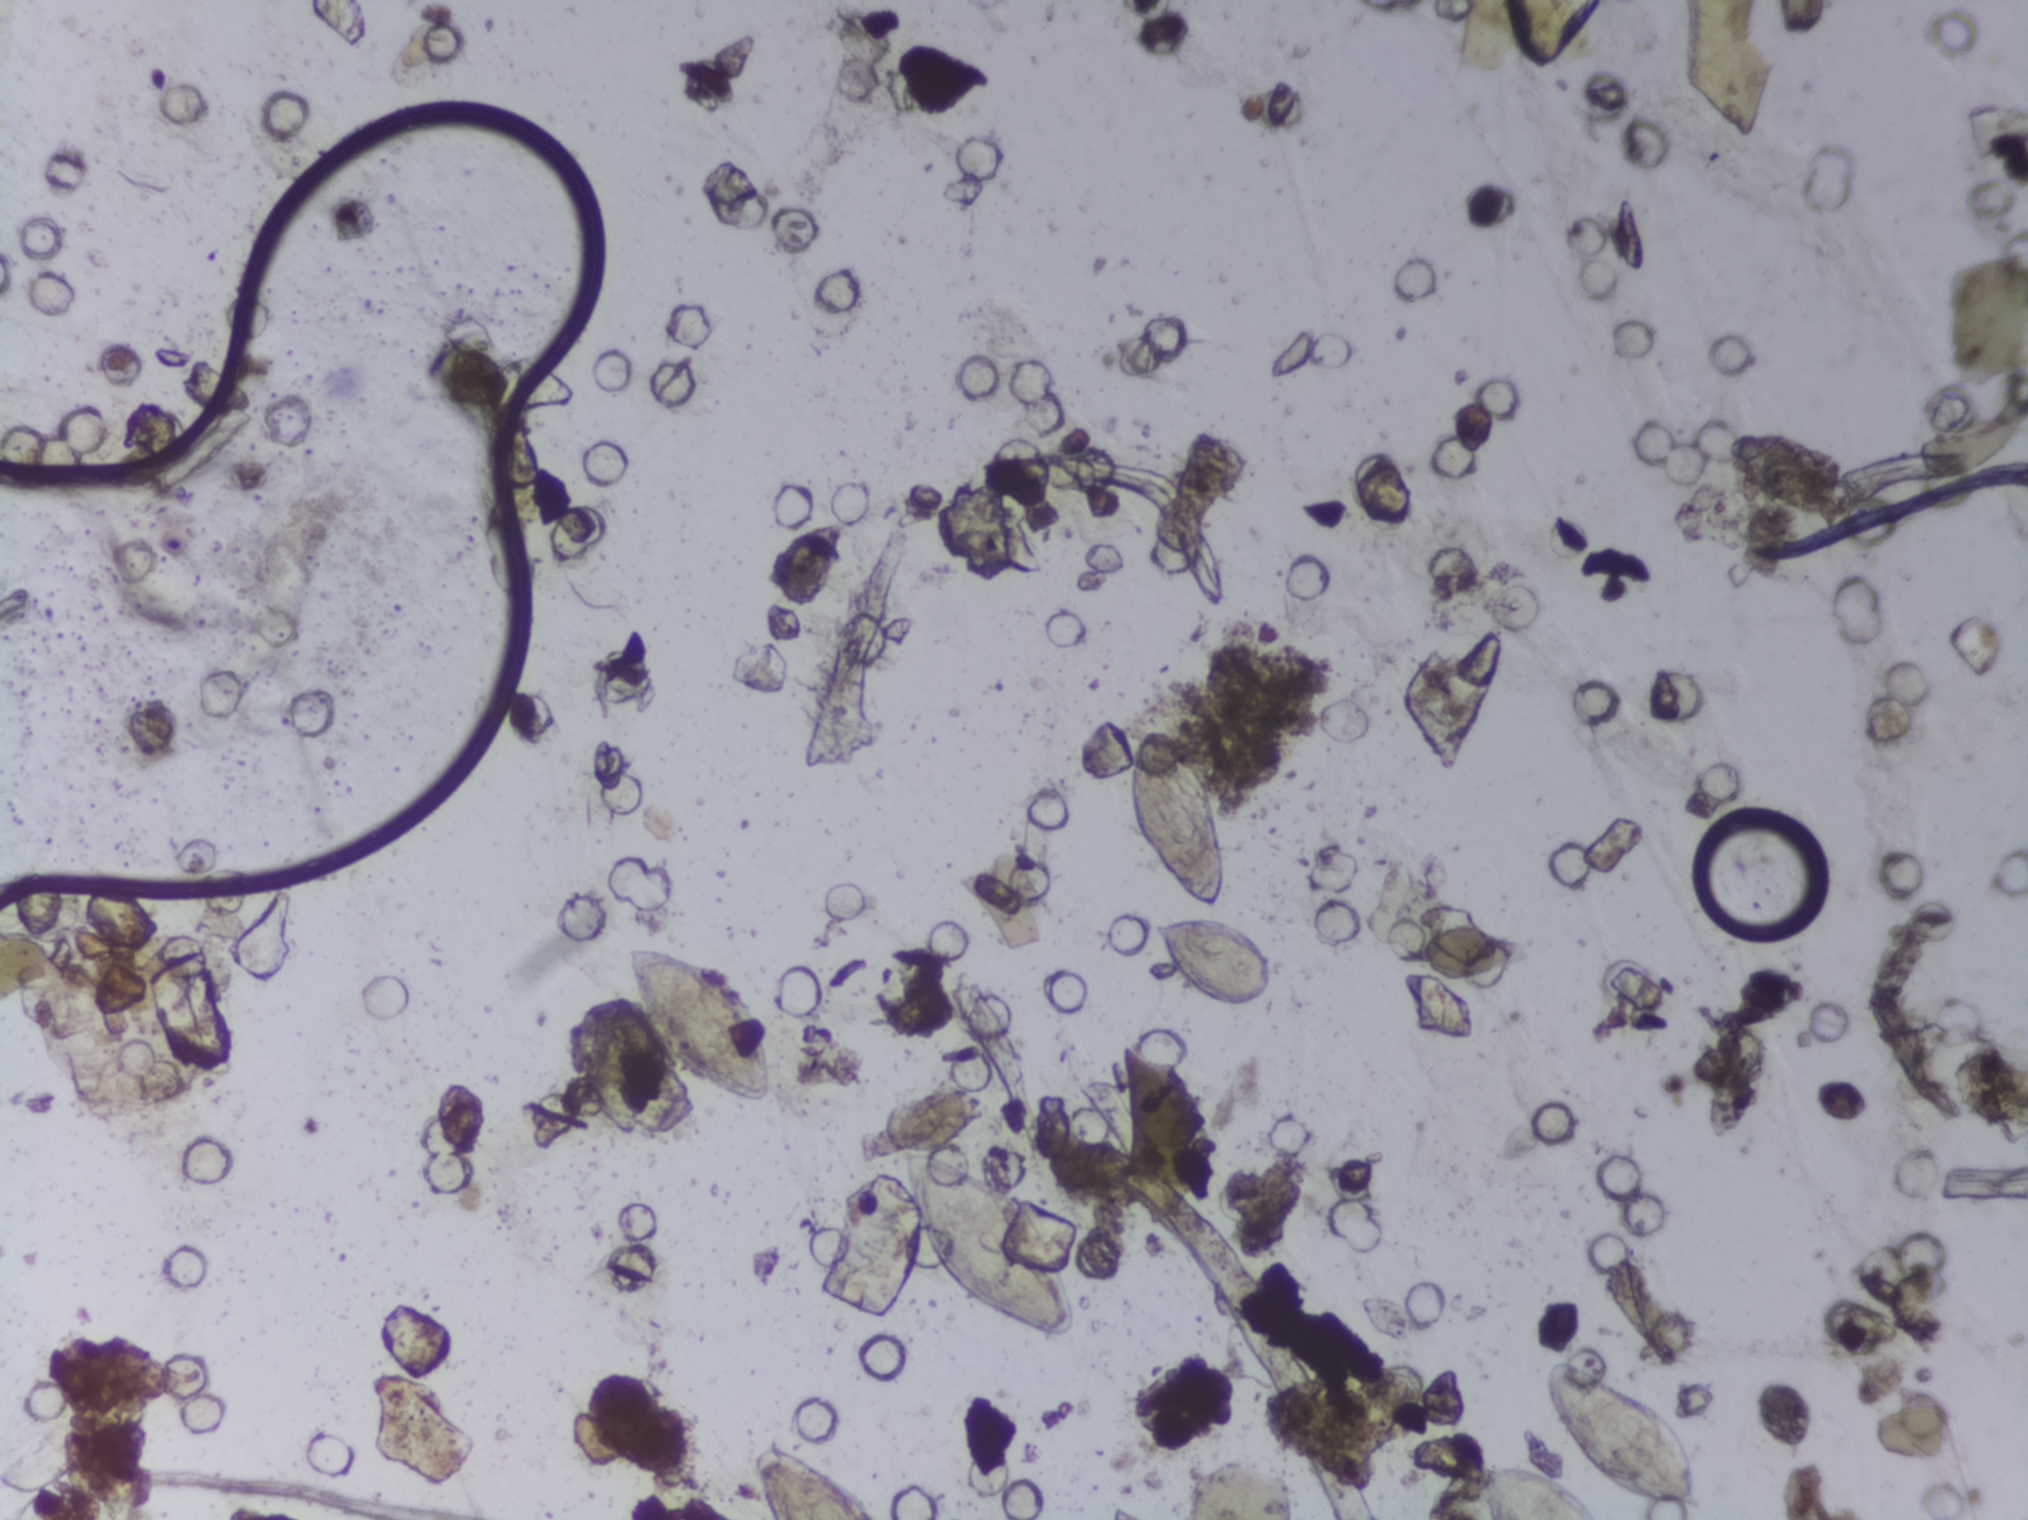
Urine filter membrane photographed through a 4× microscope objective. The image covers about 1.5 × 1.1 mm of the membrane.
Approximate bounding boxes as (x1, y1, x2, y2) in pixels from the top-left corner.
Schistosoma eggs are outlined in seven areas of this image, listed from left to right: (621, 944, 775, 1105); (749, 1442, 883, 1519) (reaching the bottom edge of the frame); (899, 1148, 1081, 1336); (1123, 729, 1227, 911); (1146, 913, 1276, 1009); (1474, 1464, 1610, 1519) (reaching the bottom edge of the frame); (1544, 1360, 1707, 1512). A single outlined area may contain several eggs.